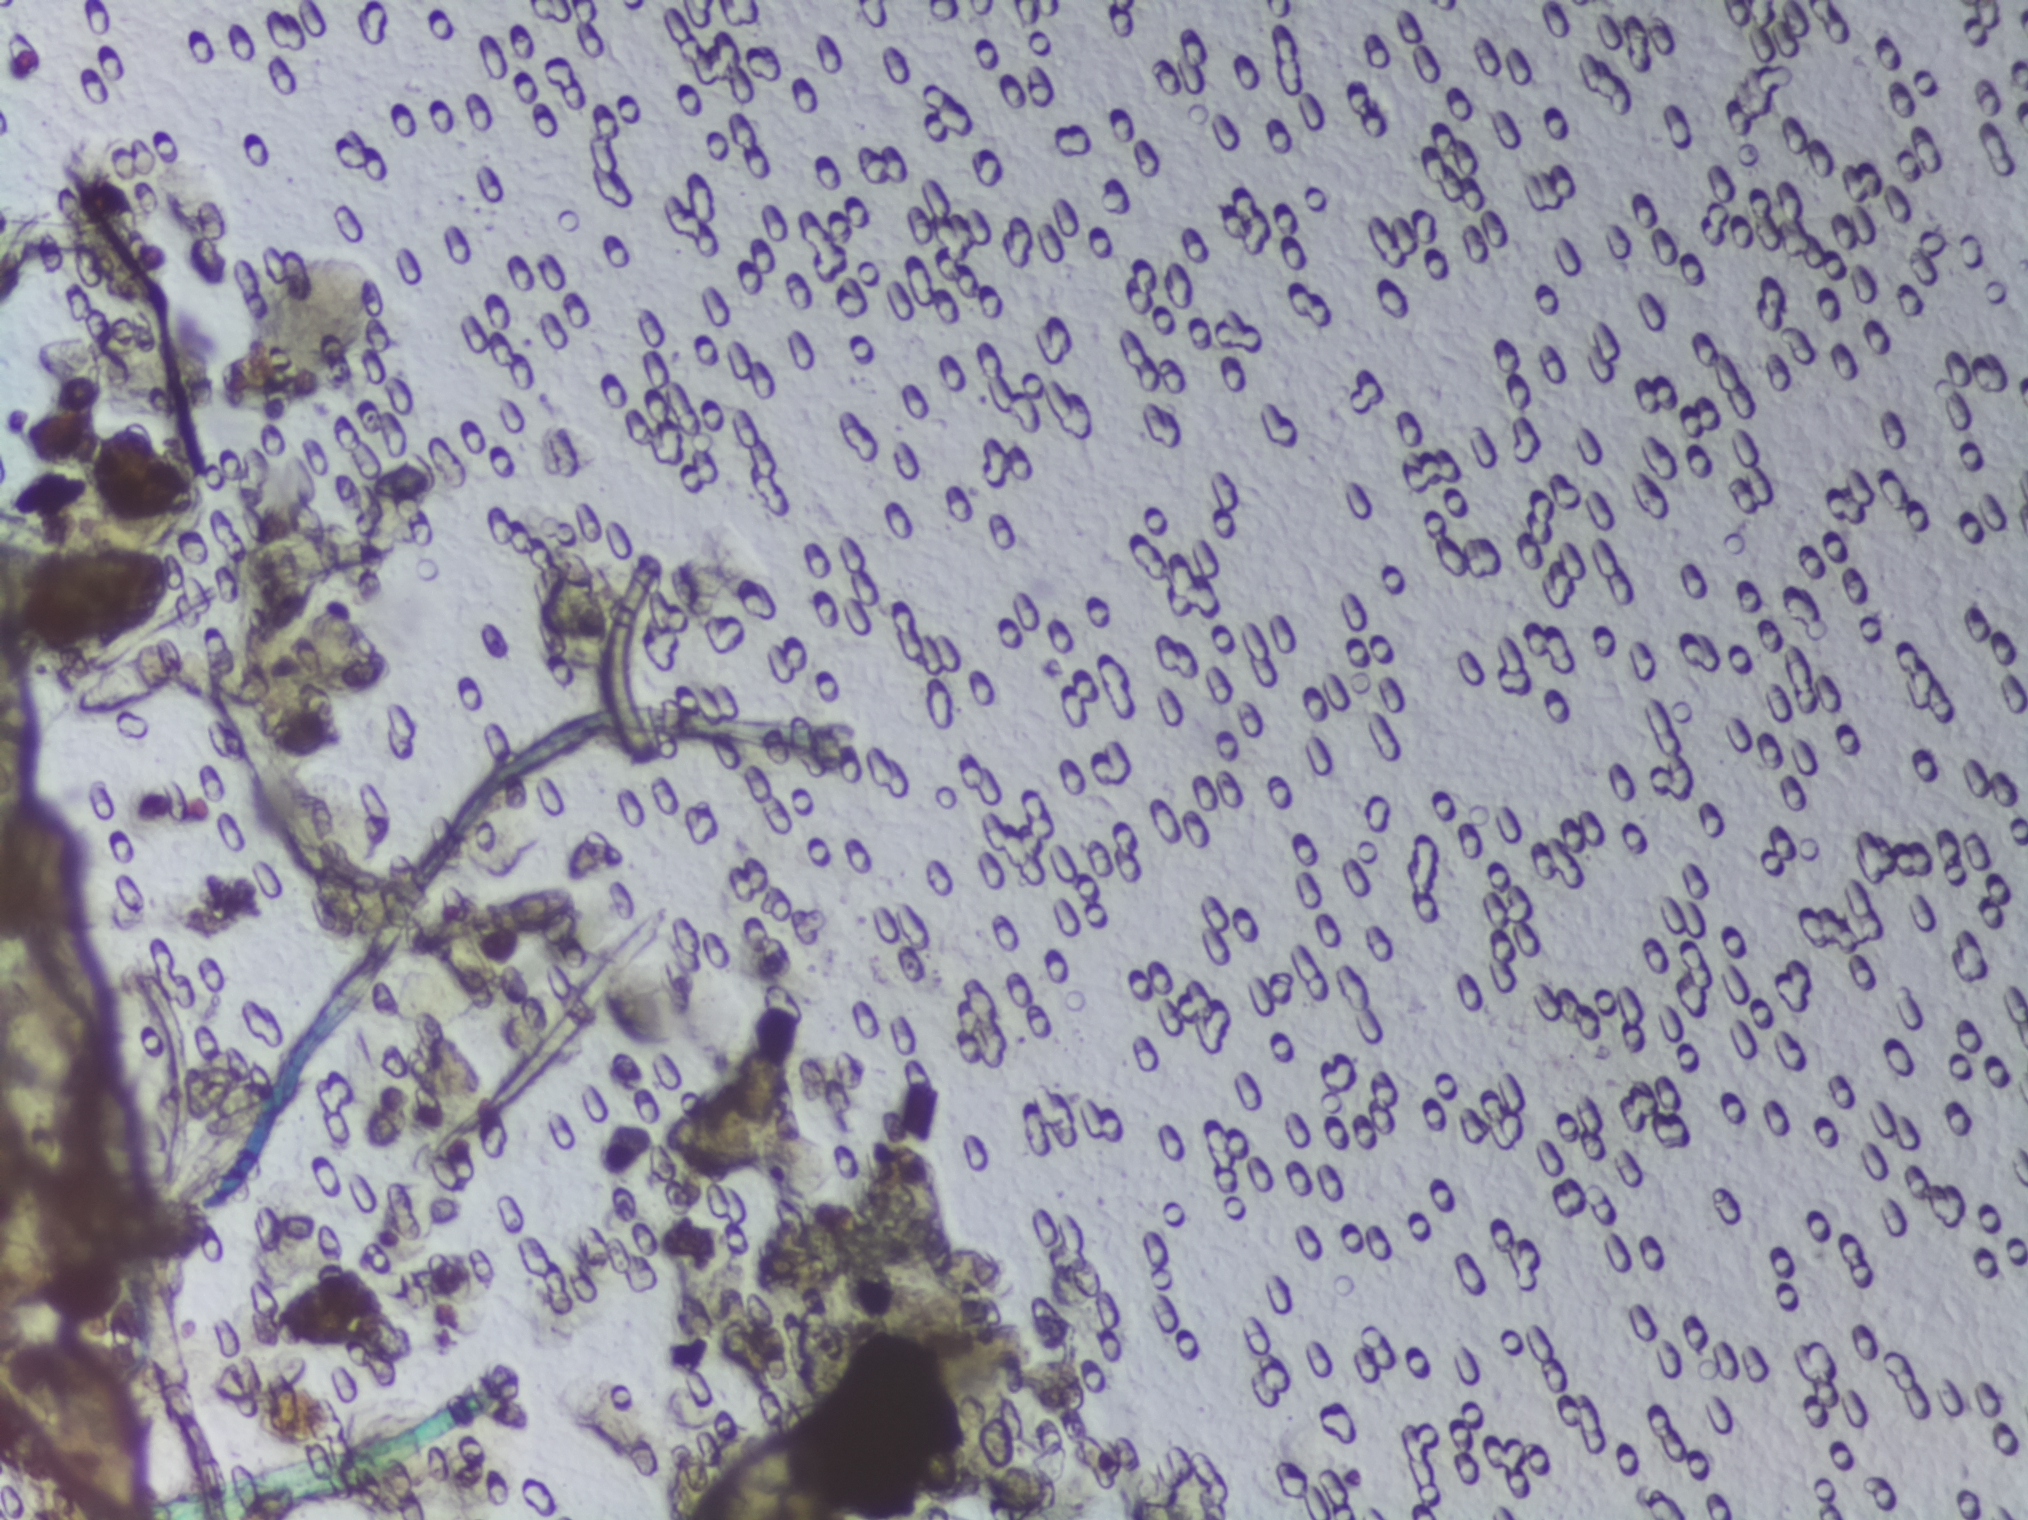
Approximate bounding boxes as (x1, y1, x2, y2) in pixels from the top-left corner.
Findings: one area outlined as Schistosoma eggs. Location: (38, 332, 218, 417). About 0.4% of the image's pixels are marked (the marked pixels themselves, not the box around them). An outlined area can hold more than one egg.
Urine filter membrane photographed through a 4× microscope objective. Field of view: about 1.5 mm wide and 1.1 mm high.